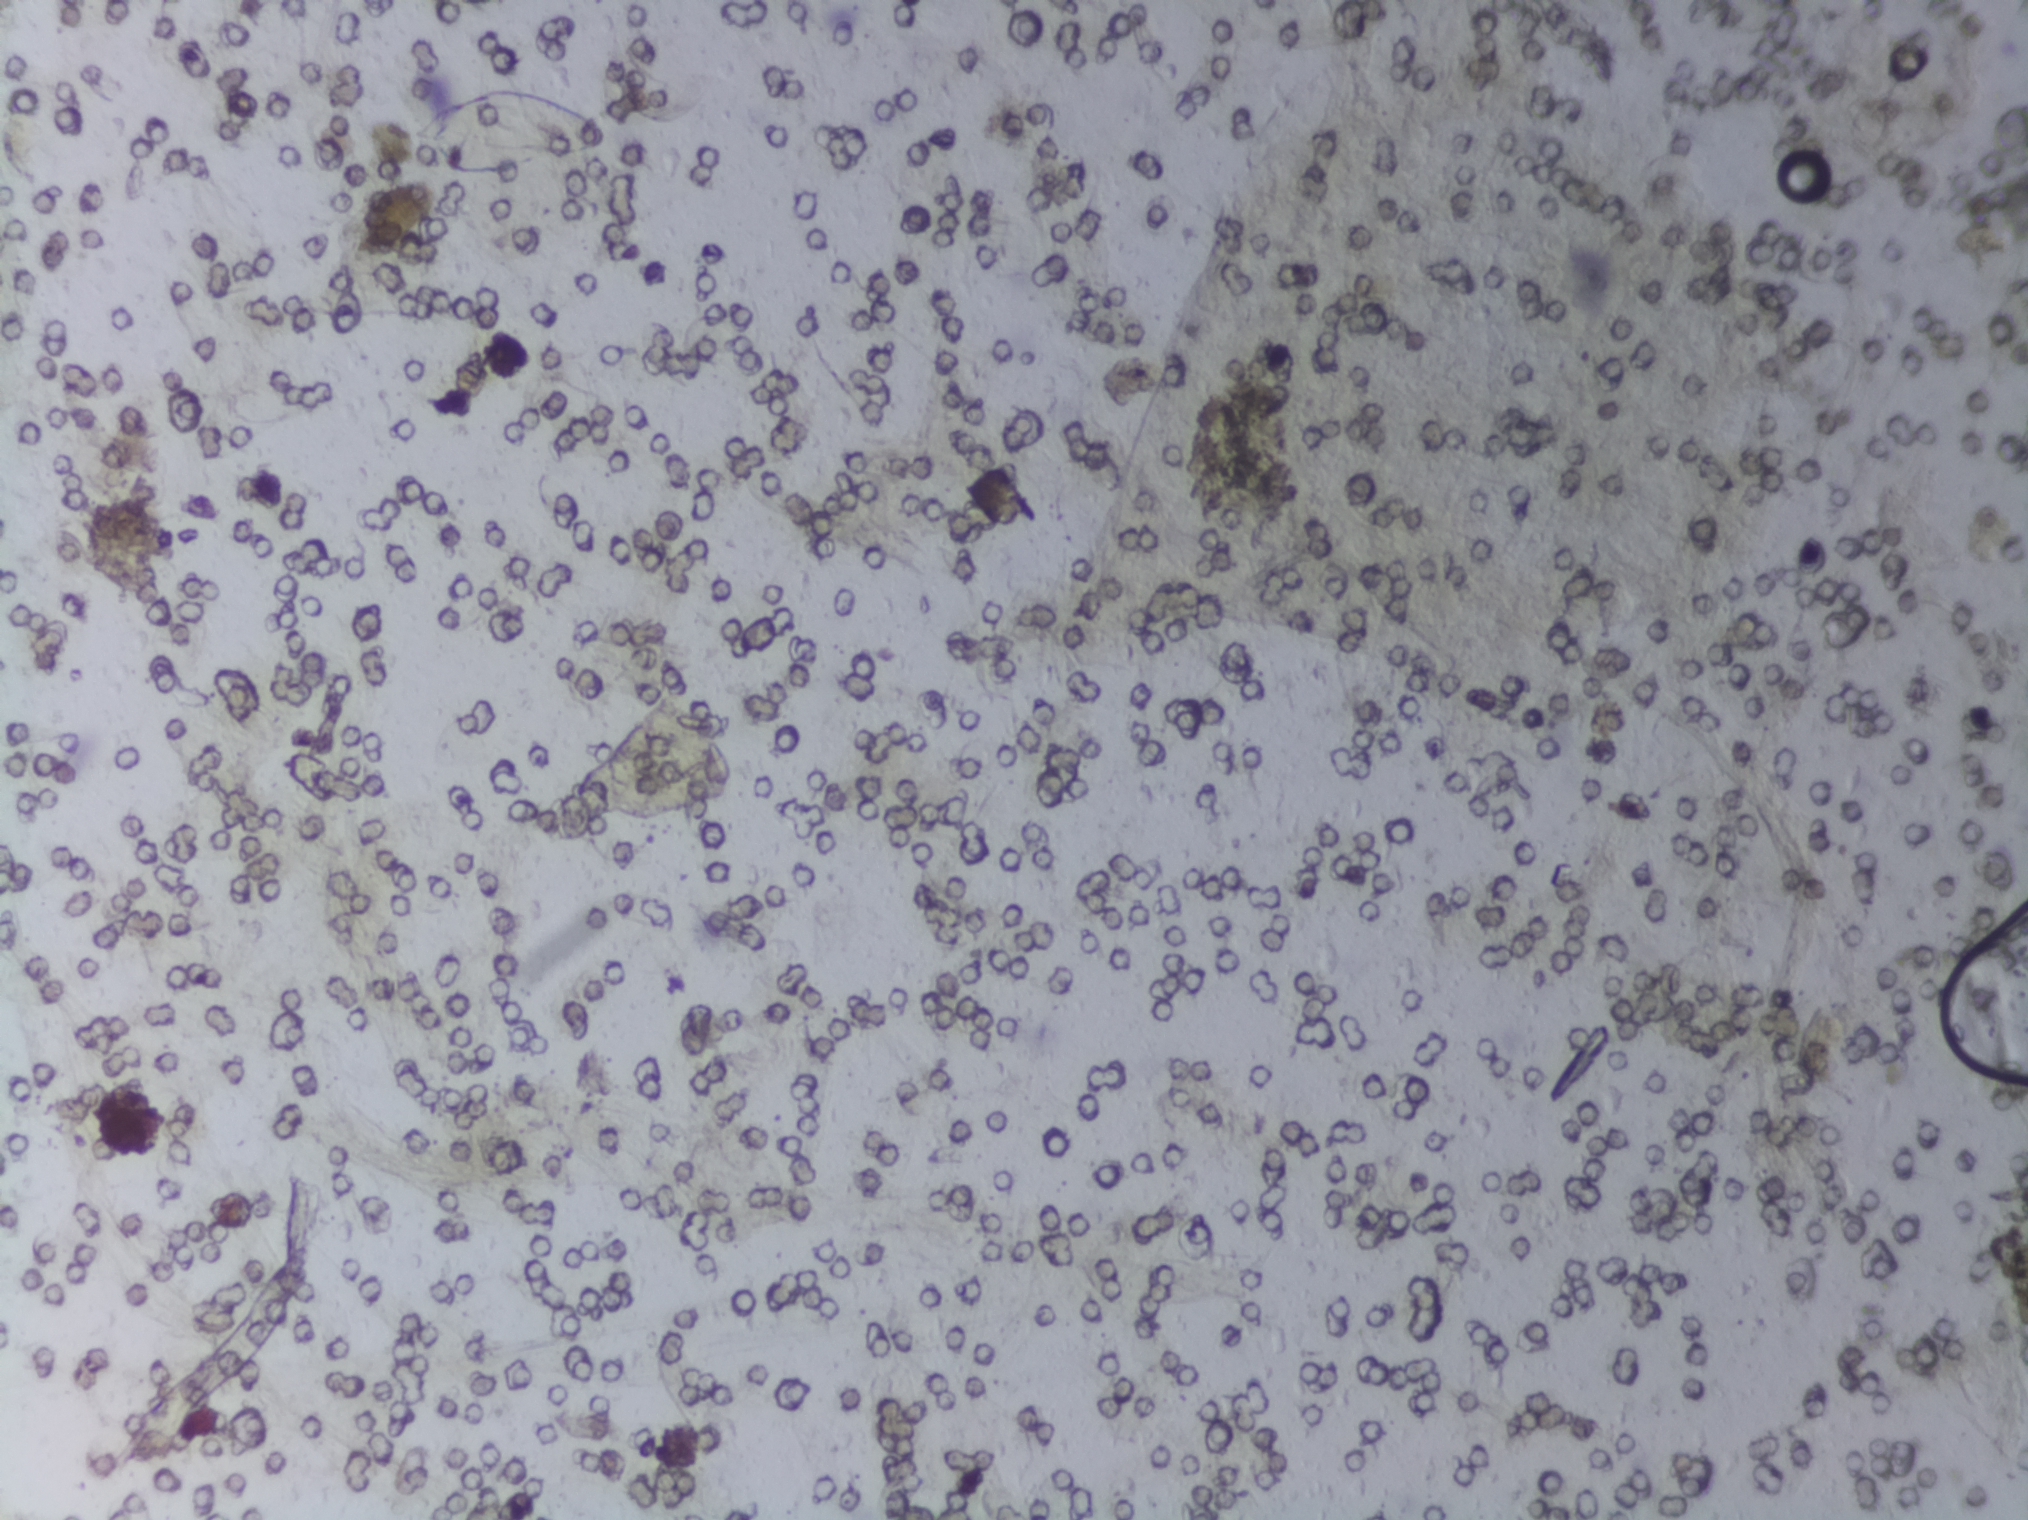
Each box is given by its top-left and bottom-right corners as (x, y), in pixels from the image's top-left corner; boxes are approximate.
One area of this image is outlined as Schistosoma eggs: top-left (413, 87), bottom-right (608, 175). Eggs that touch can end up inside the same outlined area.
One field of view of a urine filter membrane, 4× objective, 2028 × 1520 pixels.